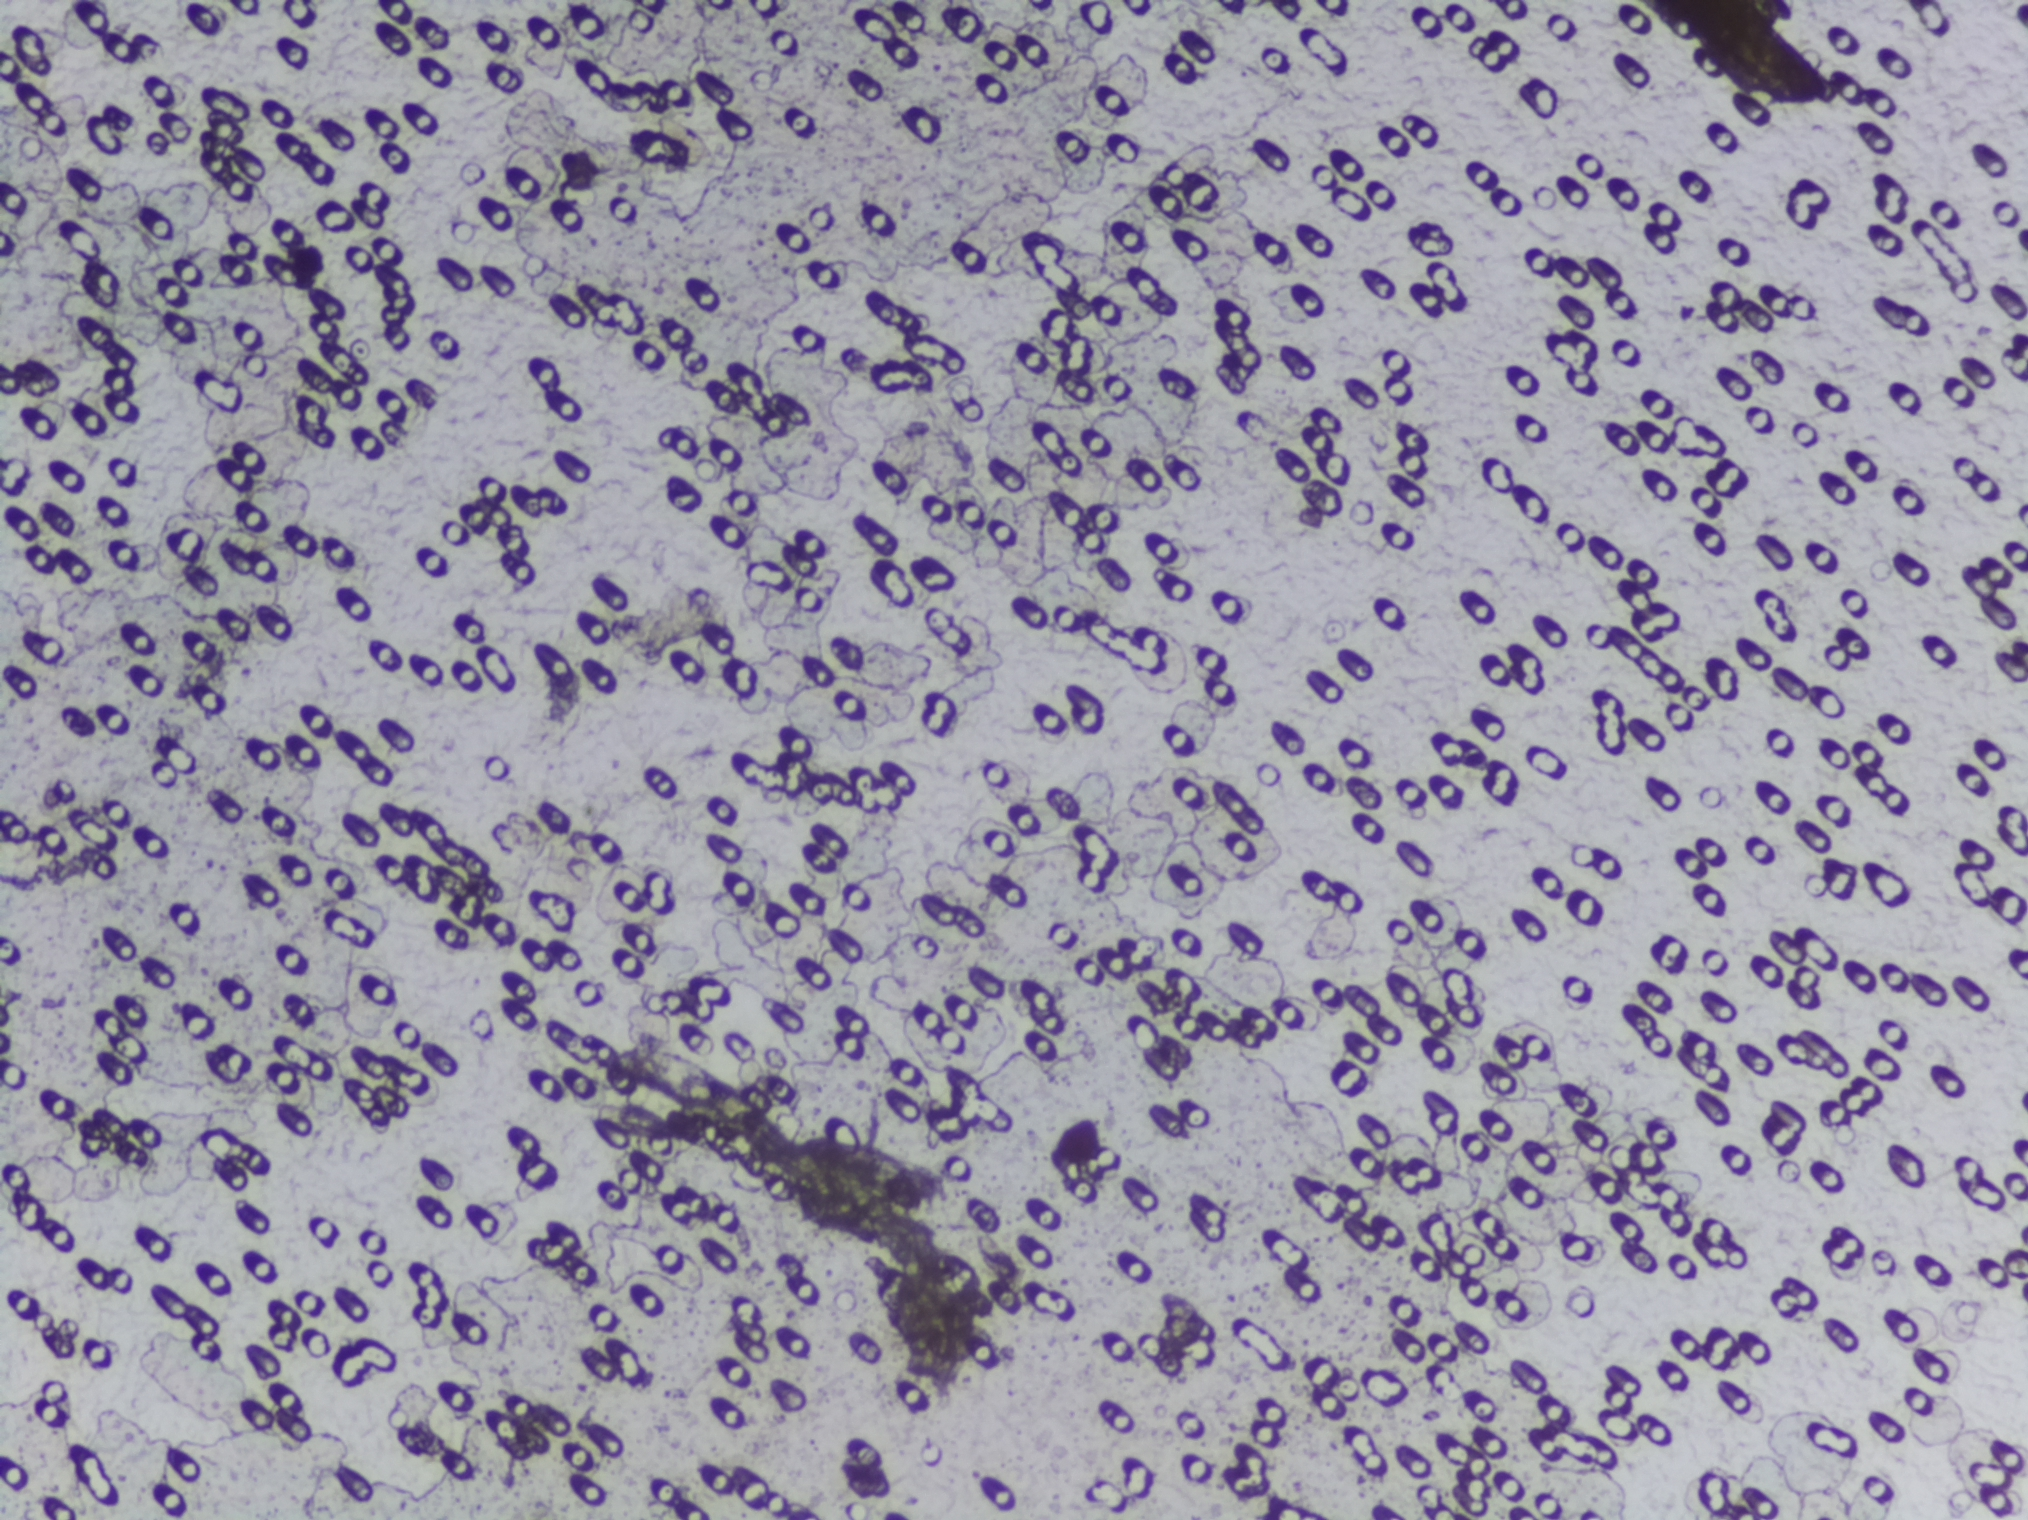
Photograph from an automated digital microscope: urine filter membrane, 4× objective. The image covers about 1.5 × 1.1 mm of the membrane.
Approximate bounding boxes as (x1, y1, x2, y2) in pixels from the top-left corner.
The expert annotation outlines no Schistosoma egg in this image.